Urine filter membrane photographed through a 4× microscope objective. The image covers about 1.5 × 1.1 mm of the membrane.
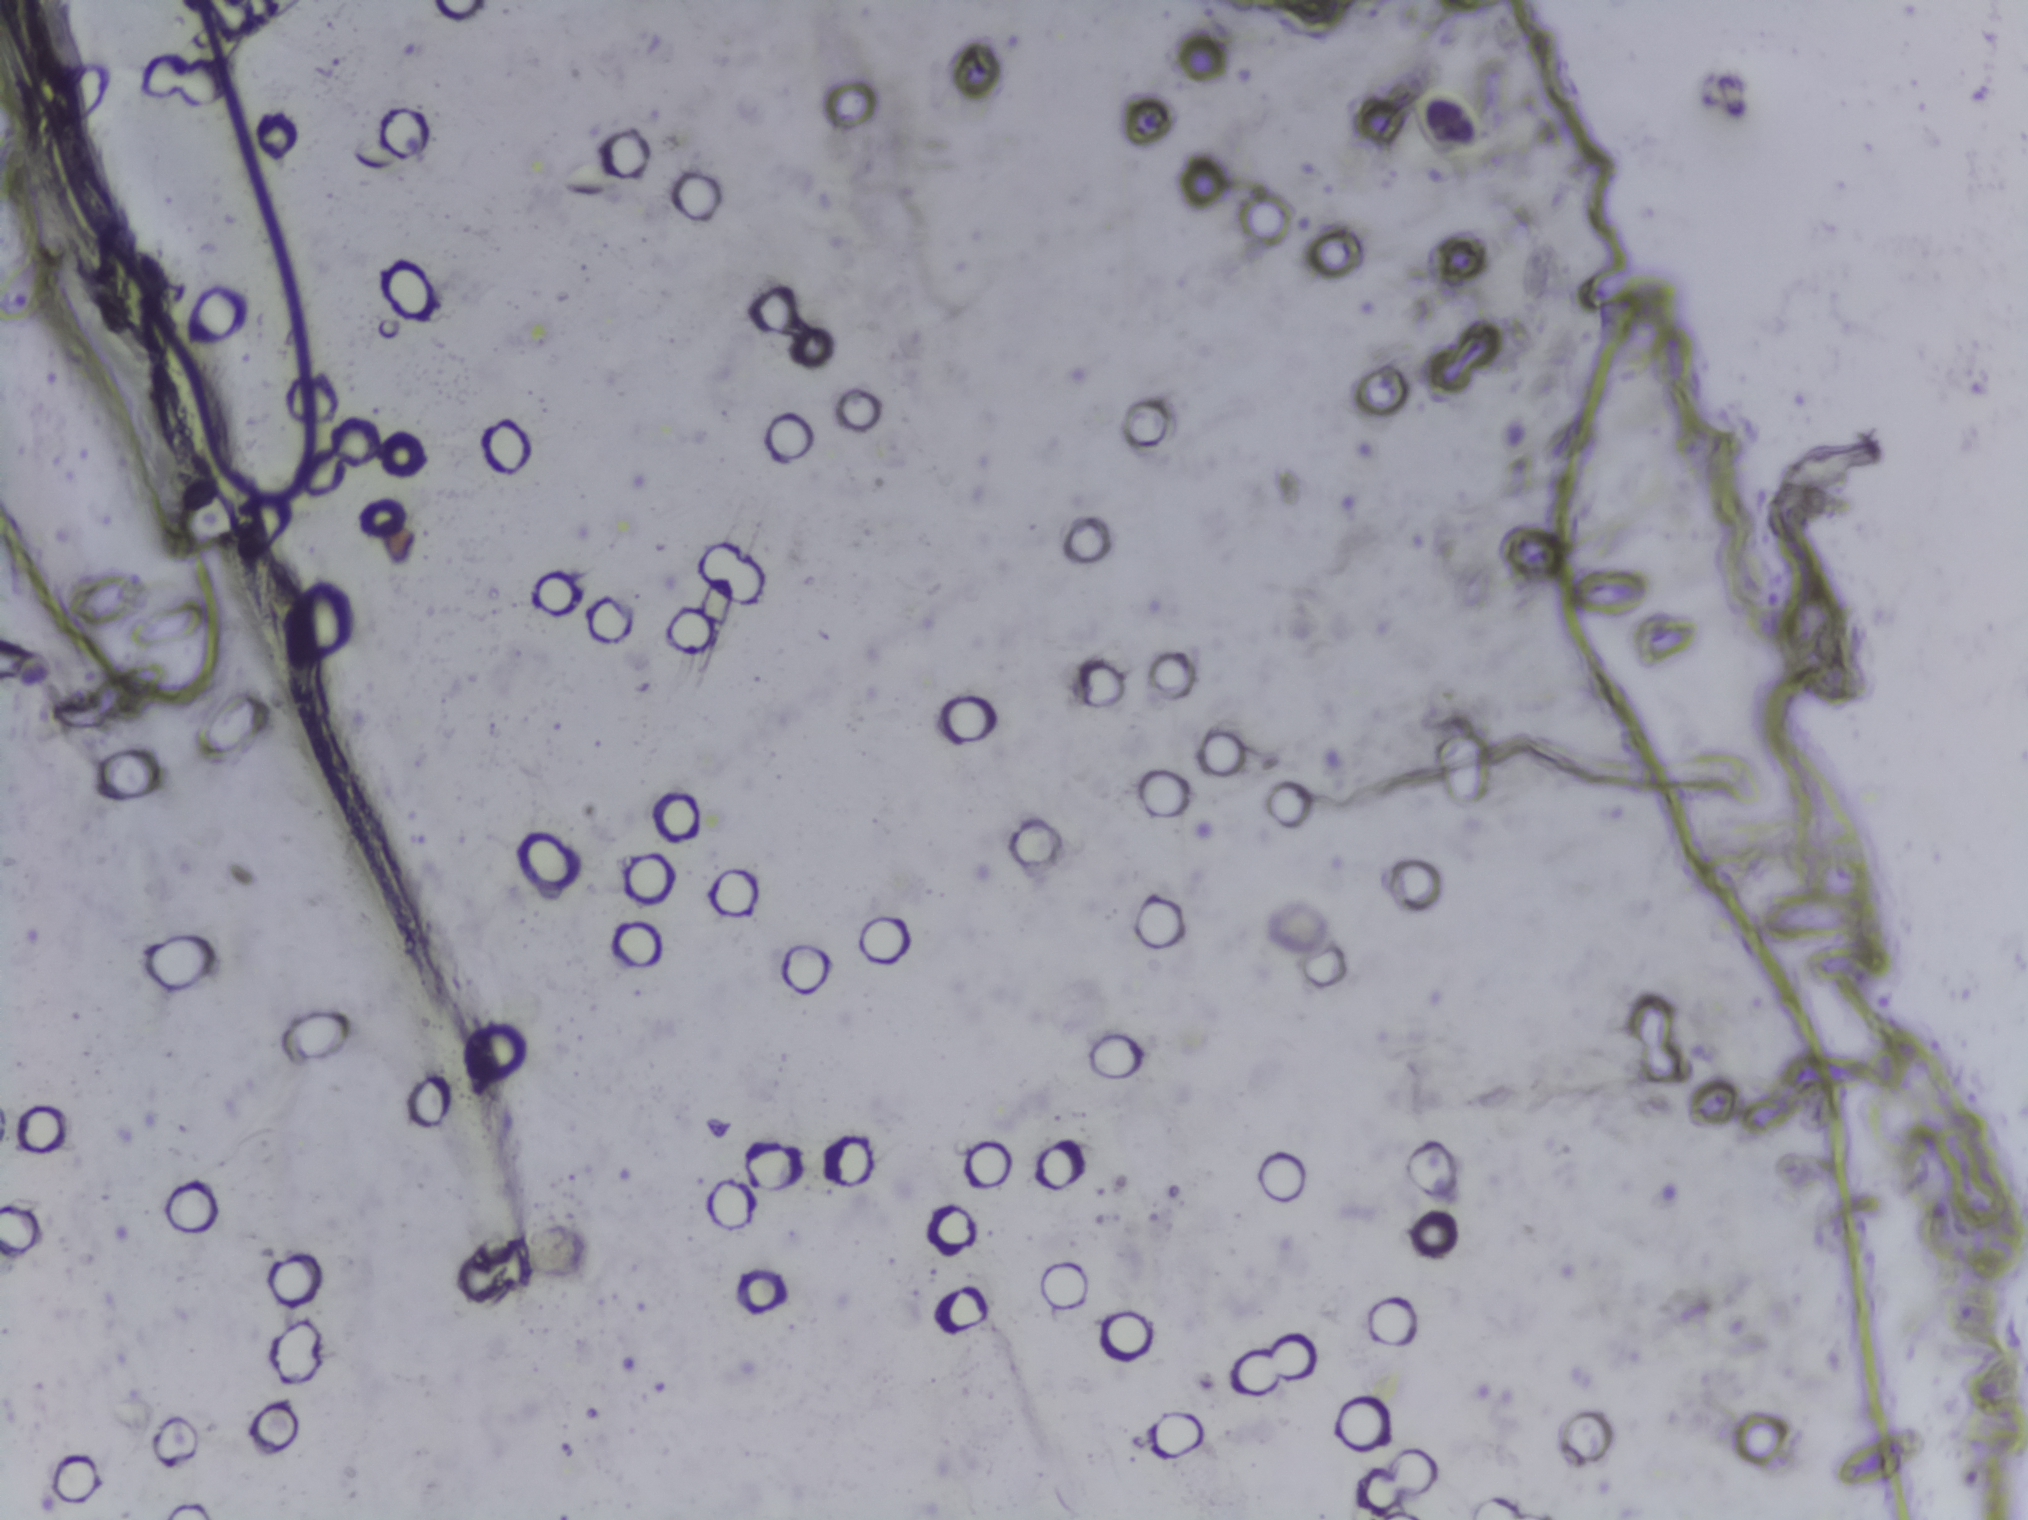
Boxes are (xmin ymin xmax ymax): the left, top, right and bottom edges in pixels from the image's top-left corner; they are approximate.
The expert annotation marks no Schistosoma egg in this field of view.